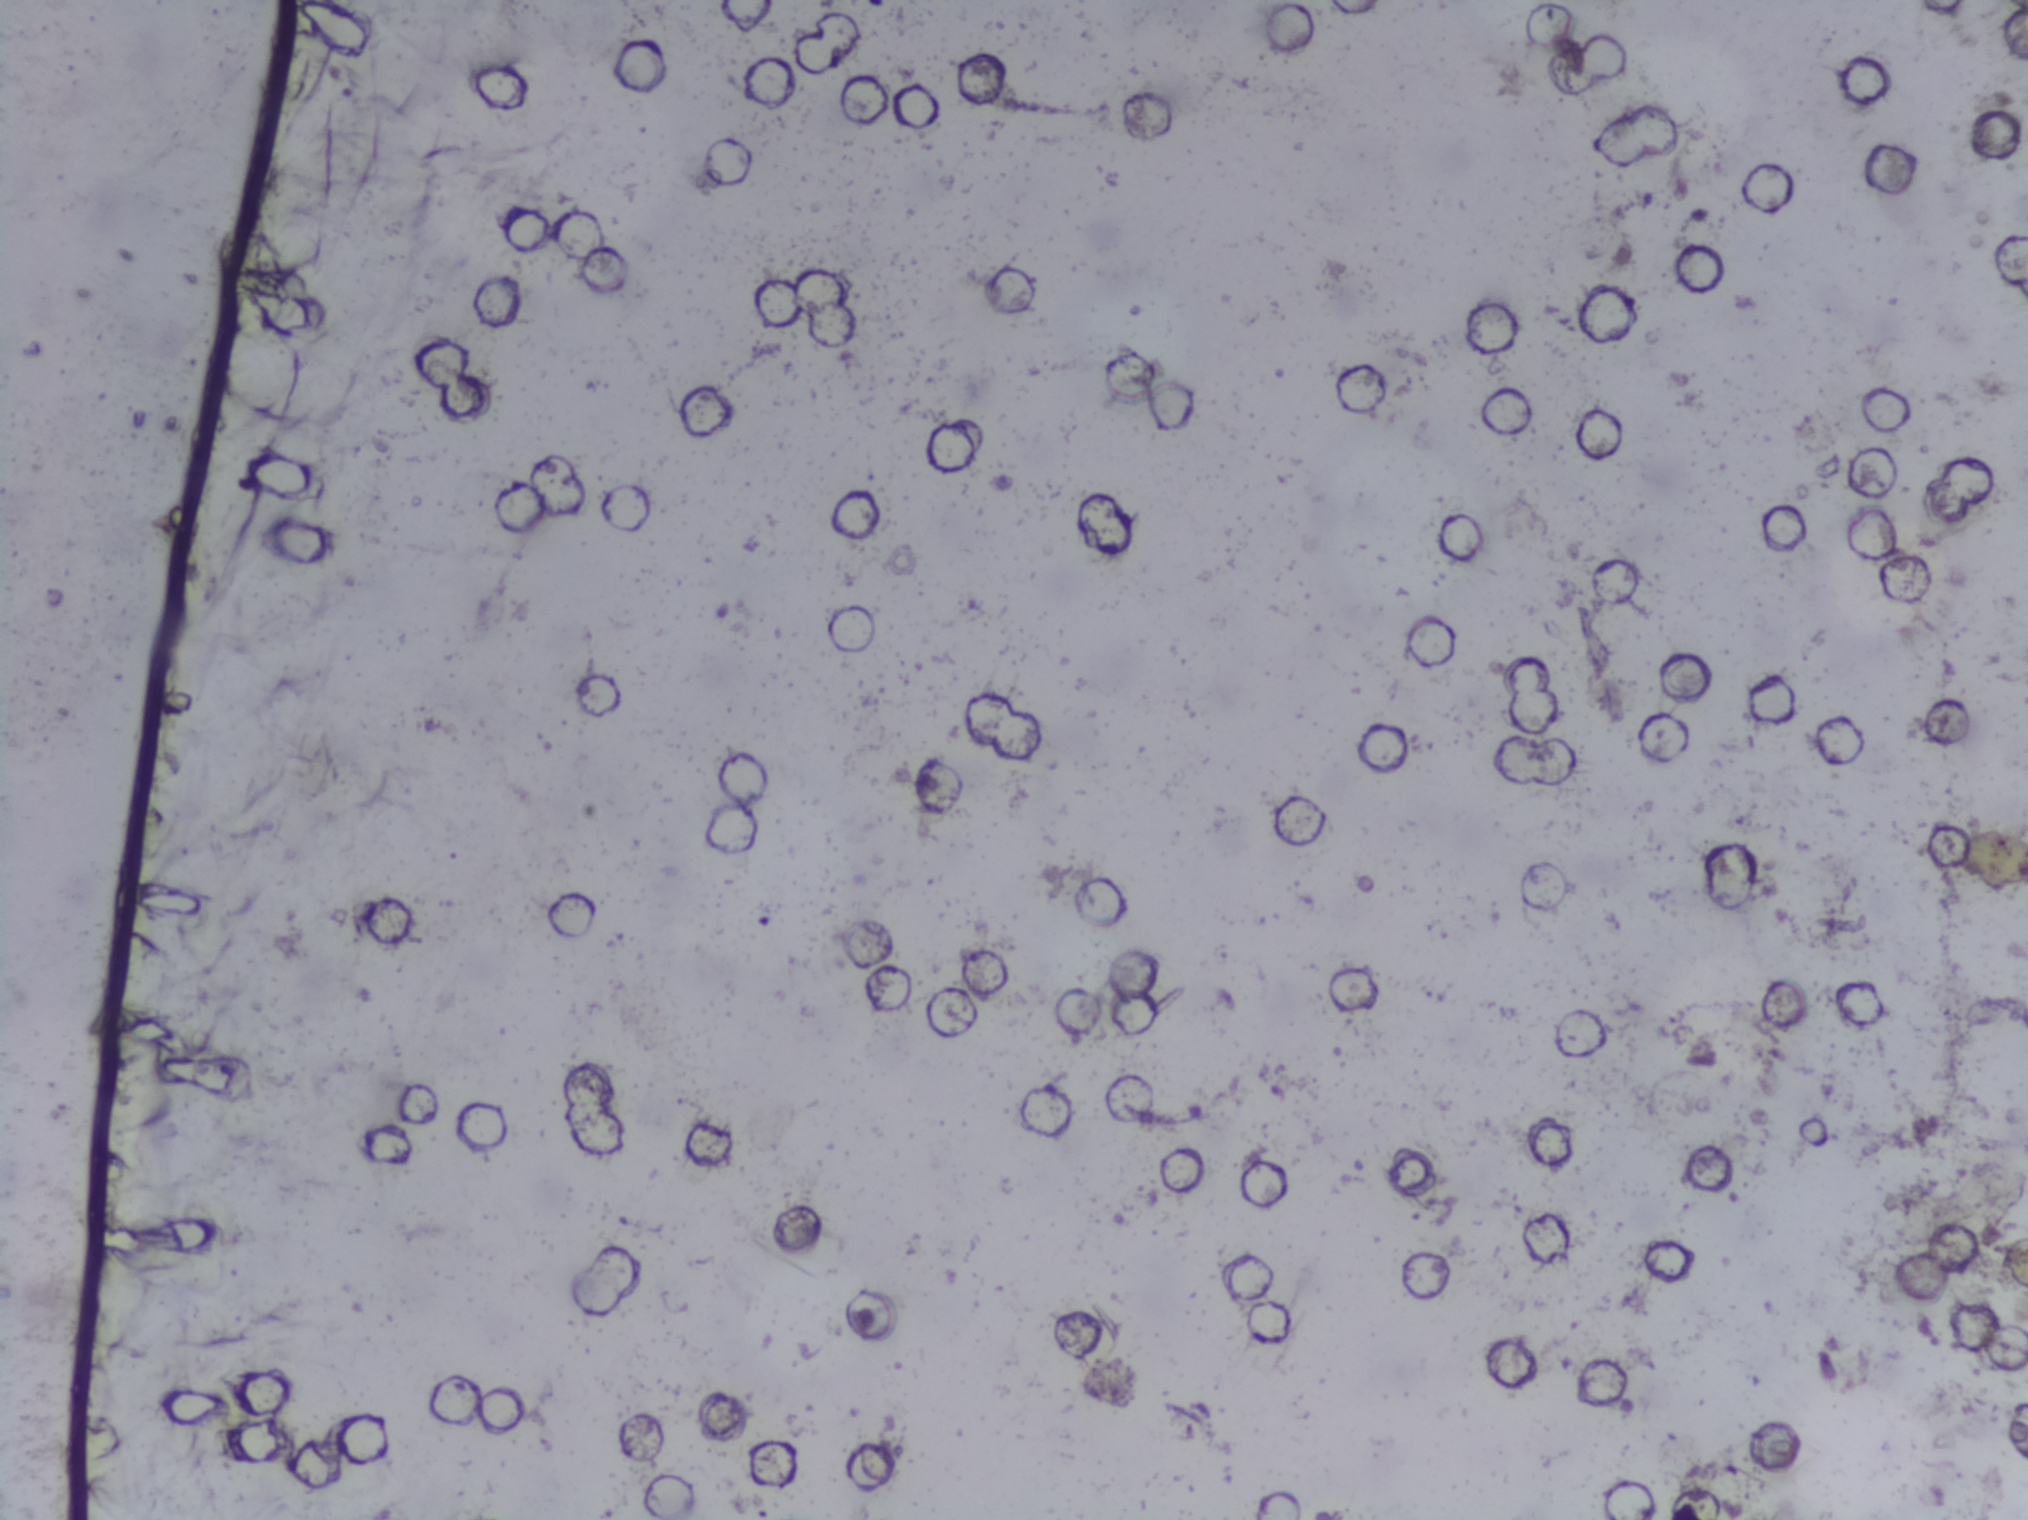
Microscope photograph (4× objective) of a membrane that a urine sample was filtered through. The field of view is about 1.5 mm × 1.1 mm.
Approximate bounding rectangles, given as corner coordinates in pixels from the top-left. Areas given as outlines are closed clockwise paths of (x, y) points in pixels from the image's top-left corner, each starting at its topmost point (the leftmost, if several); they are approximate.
No Schistosoma egg is outlined in this image's expert annotation.